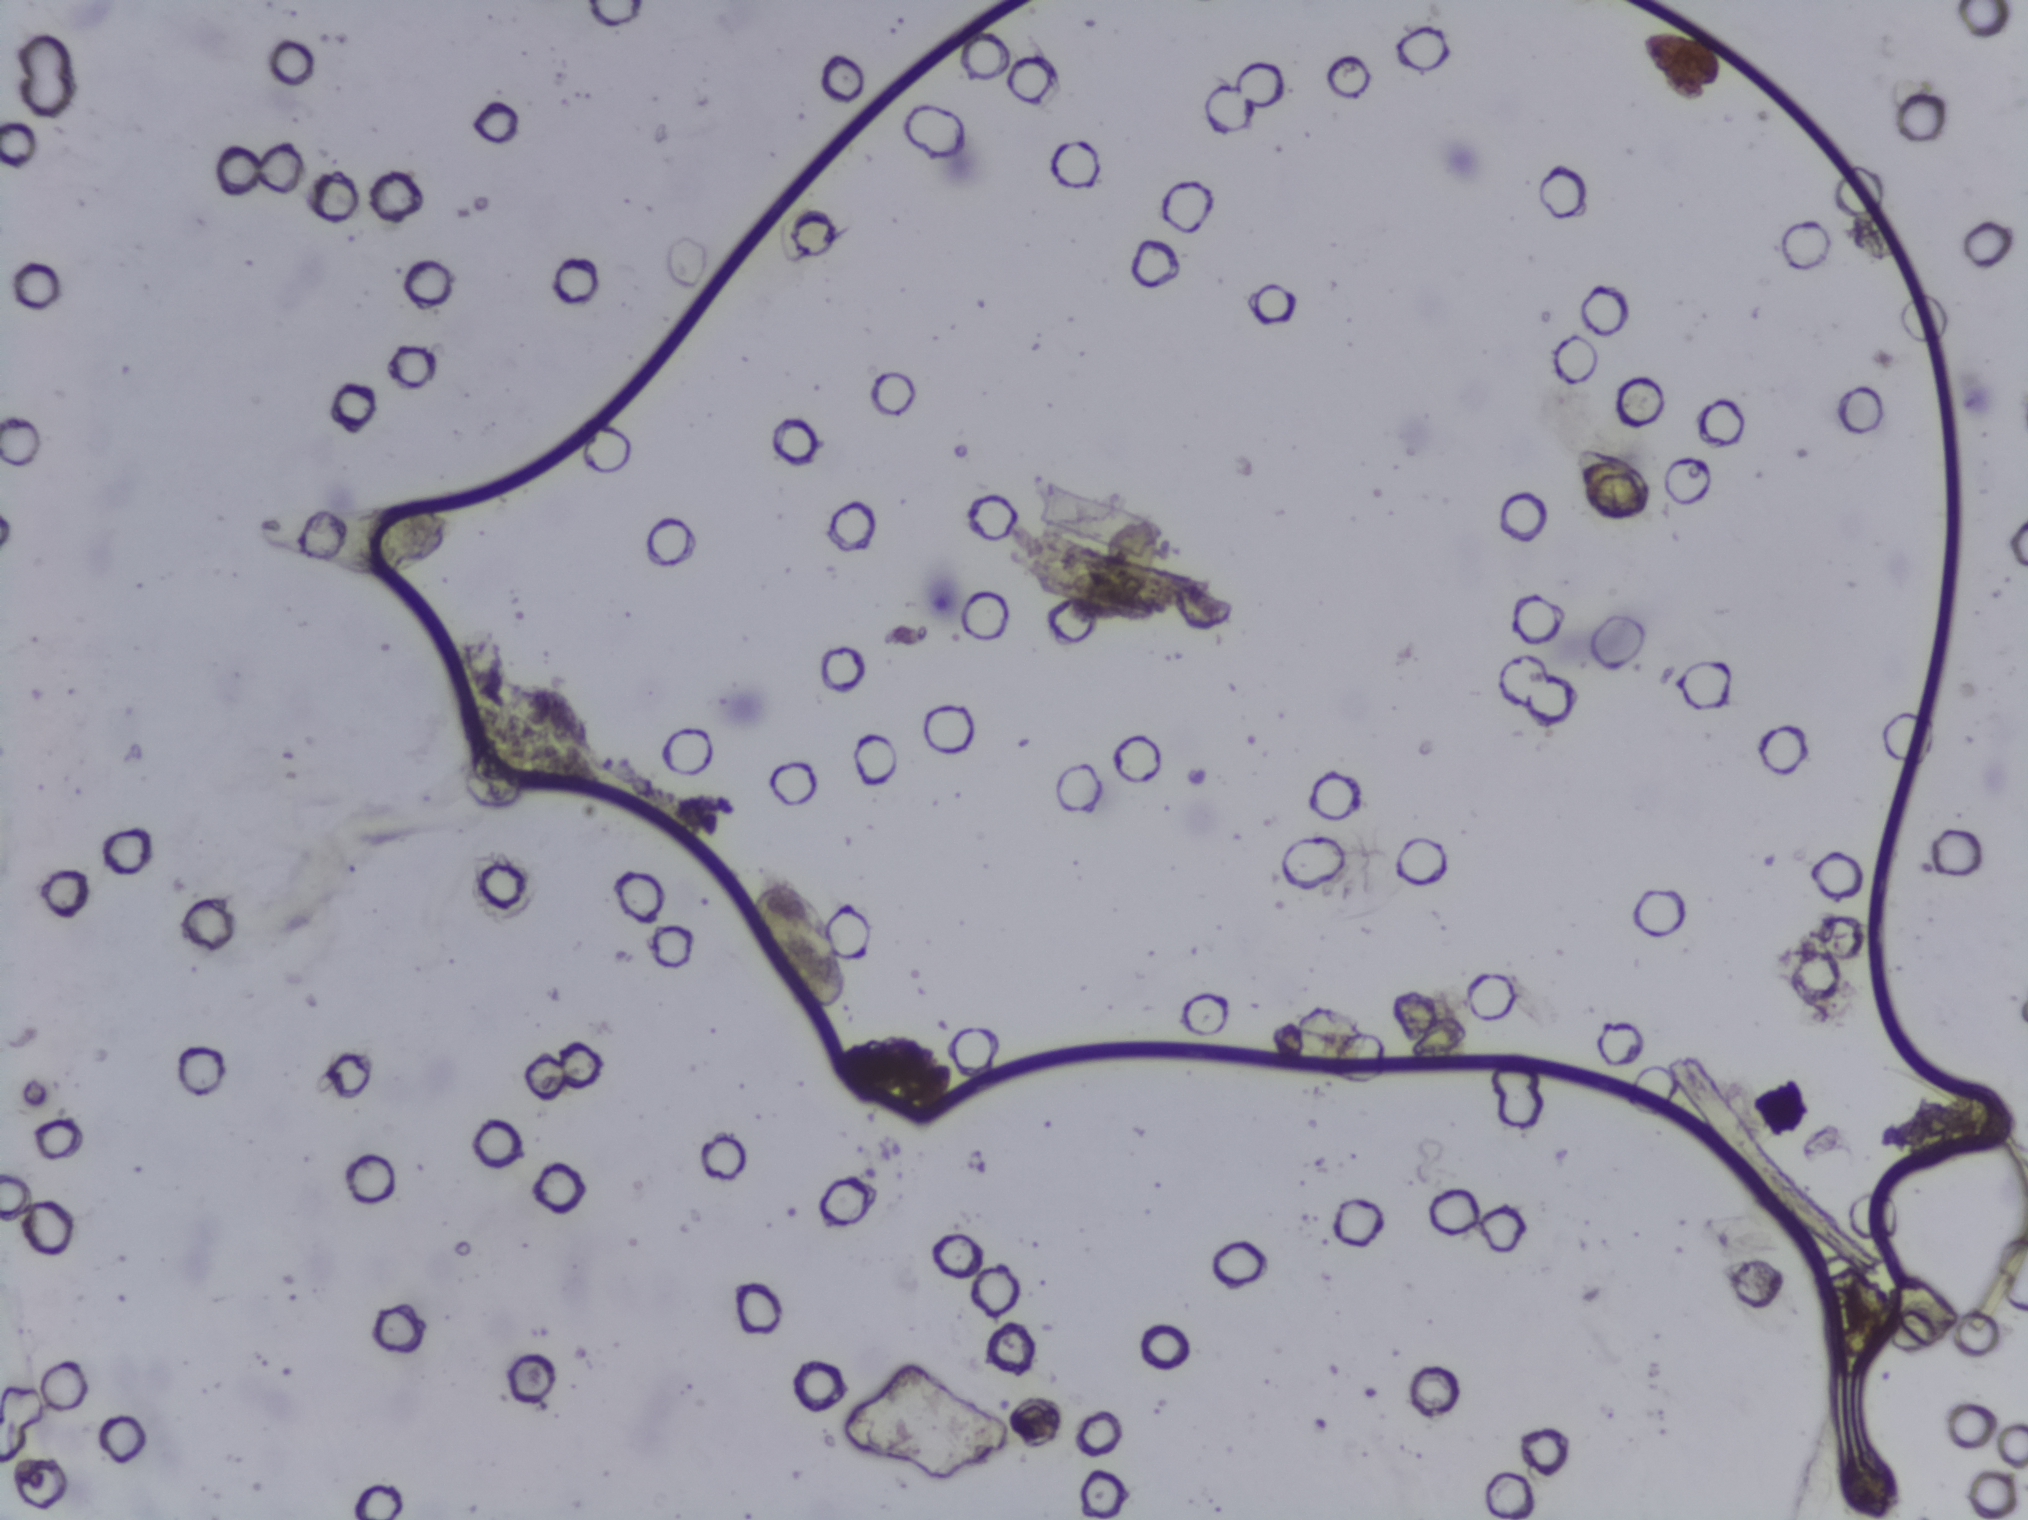
Microscope photograph (4× objective) of a membrane that a urine sample was filtered through.
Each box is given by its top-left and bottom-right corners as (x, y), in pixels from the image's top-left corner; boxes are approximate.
Findings: two areas outlined as Schistosoma eggs. Locations: top-left (302, 502), bottom-right (446, 581); top-left (746, 866), bottom-right (852, 1010). A single outlined area may contain several eggs.